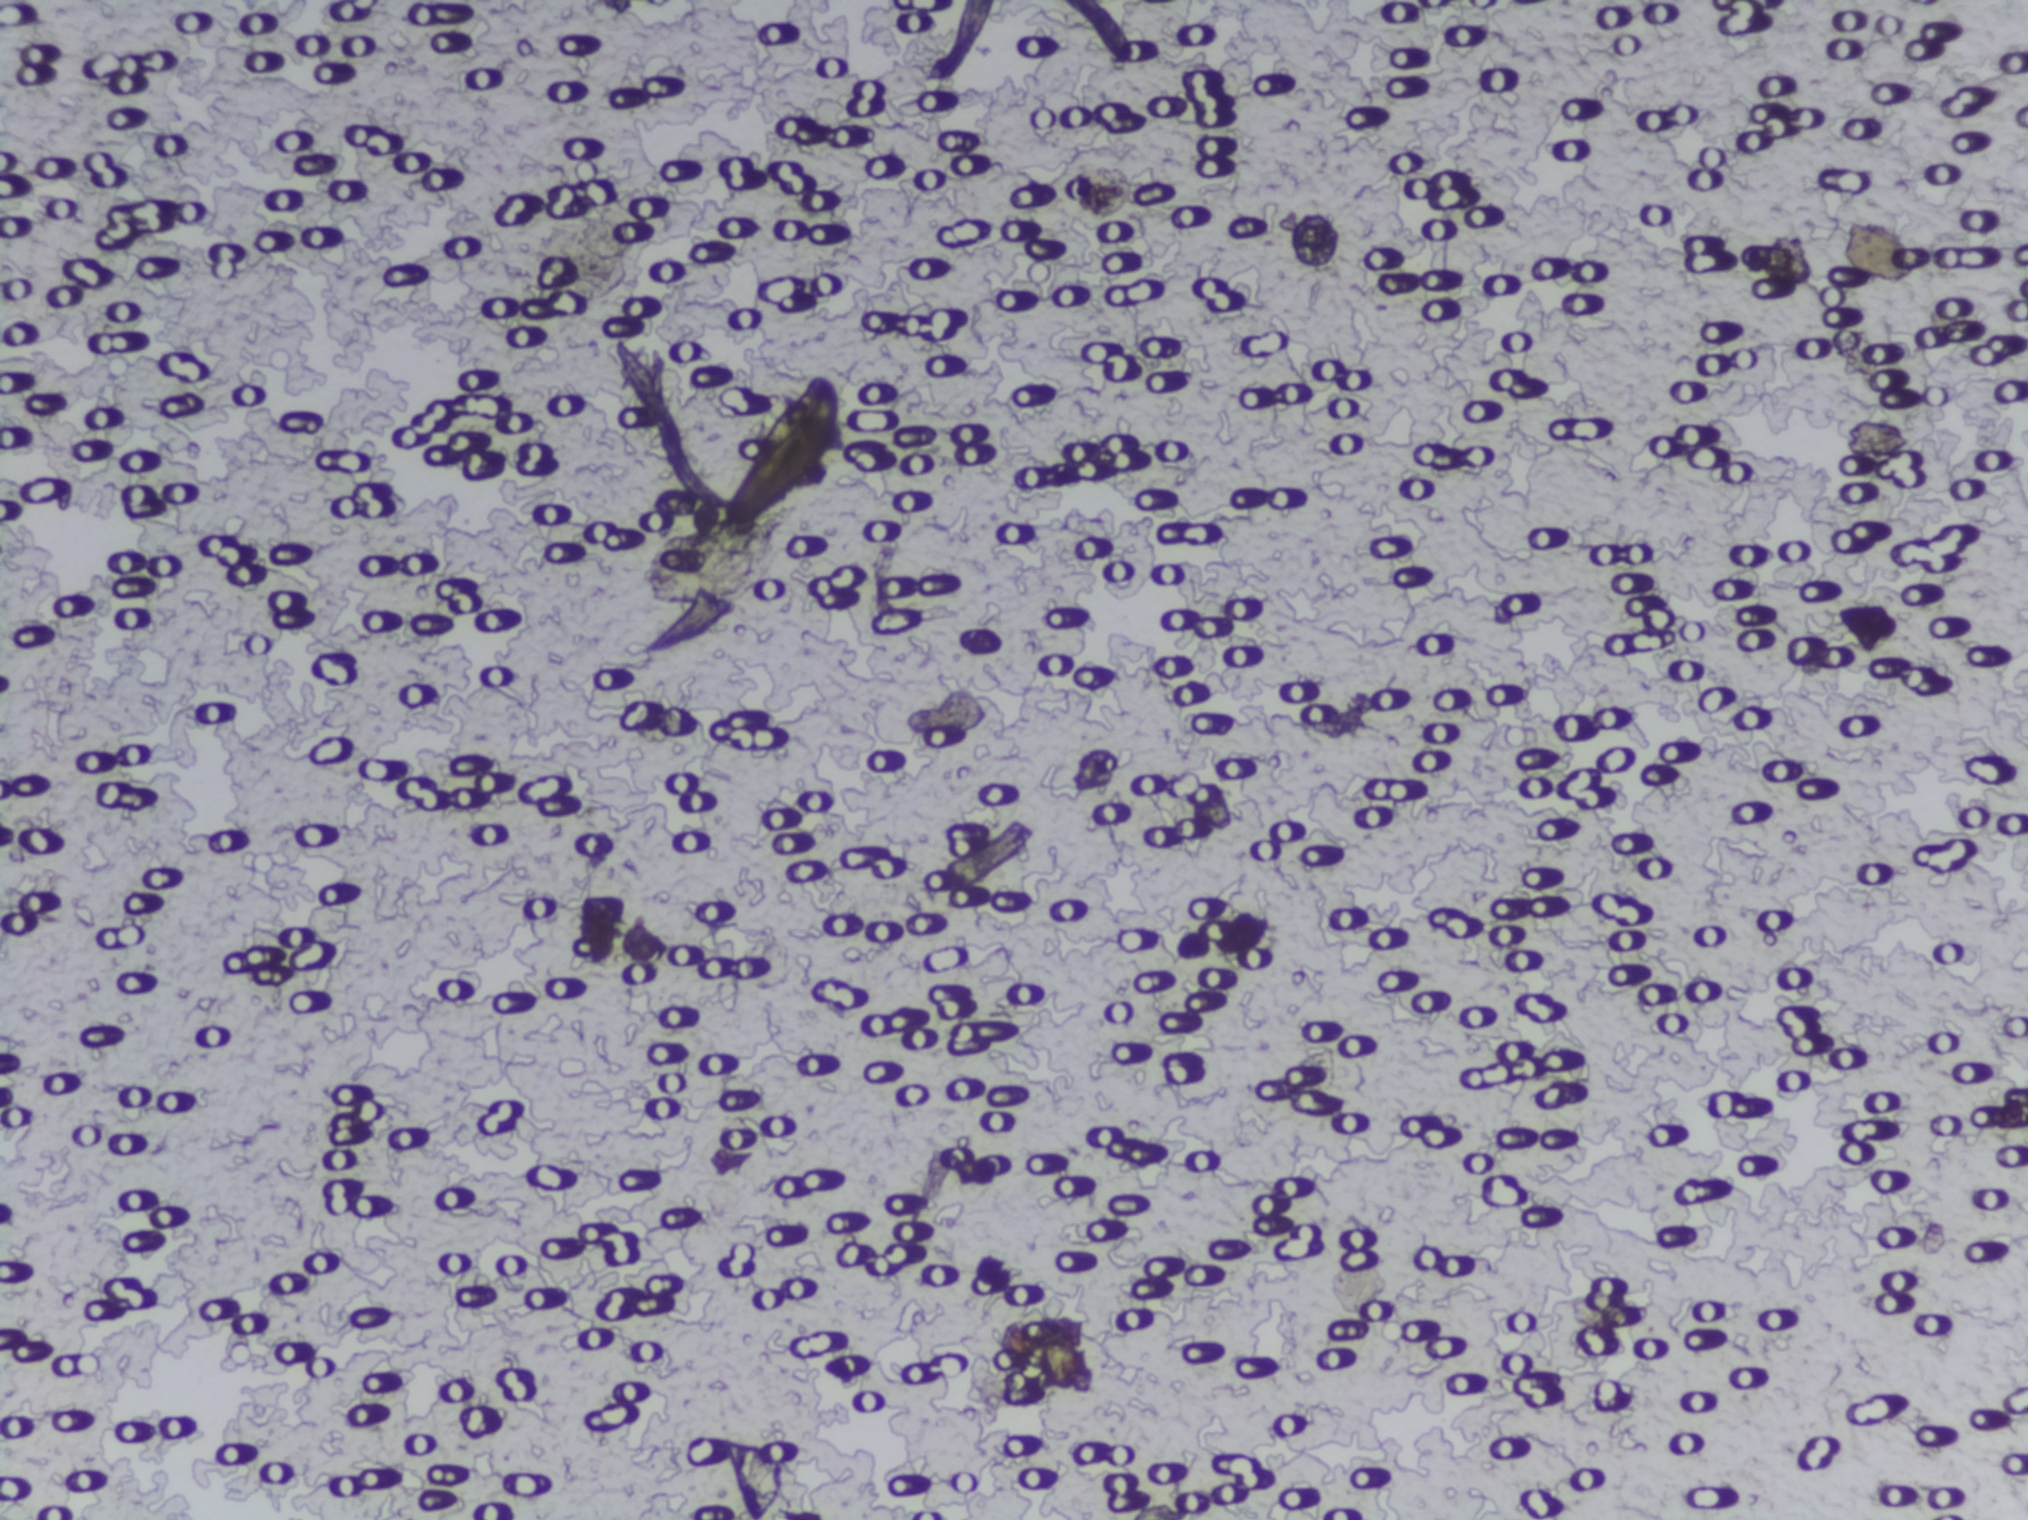
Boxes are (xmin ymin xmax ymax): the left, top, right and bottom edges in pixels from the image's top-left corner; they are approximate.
One area of this image is outlined as Schistosoma eggs: (xmin=710 ymin=375 xmax=852 ymax=533). About 0.4% of the image's pixels are marked (the marked pixels themselves, not the box around them). An outlined area can hold more than one egg.
Urine filtration membrane under a 4× objective, photographed by an automated digital microscope.